Urine filtration membrane under a 4× objective, photographed by an automated digital microscope.
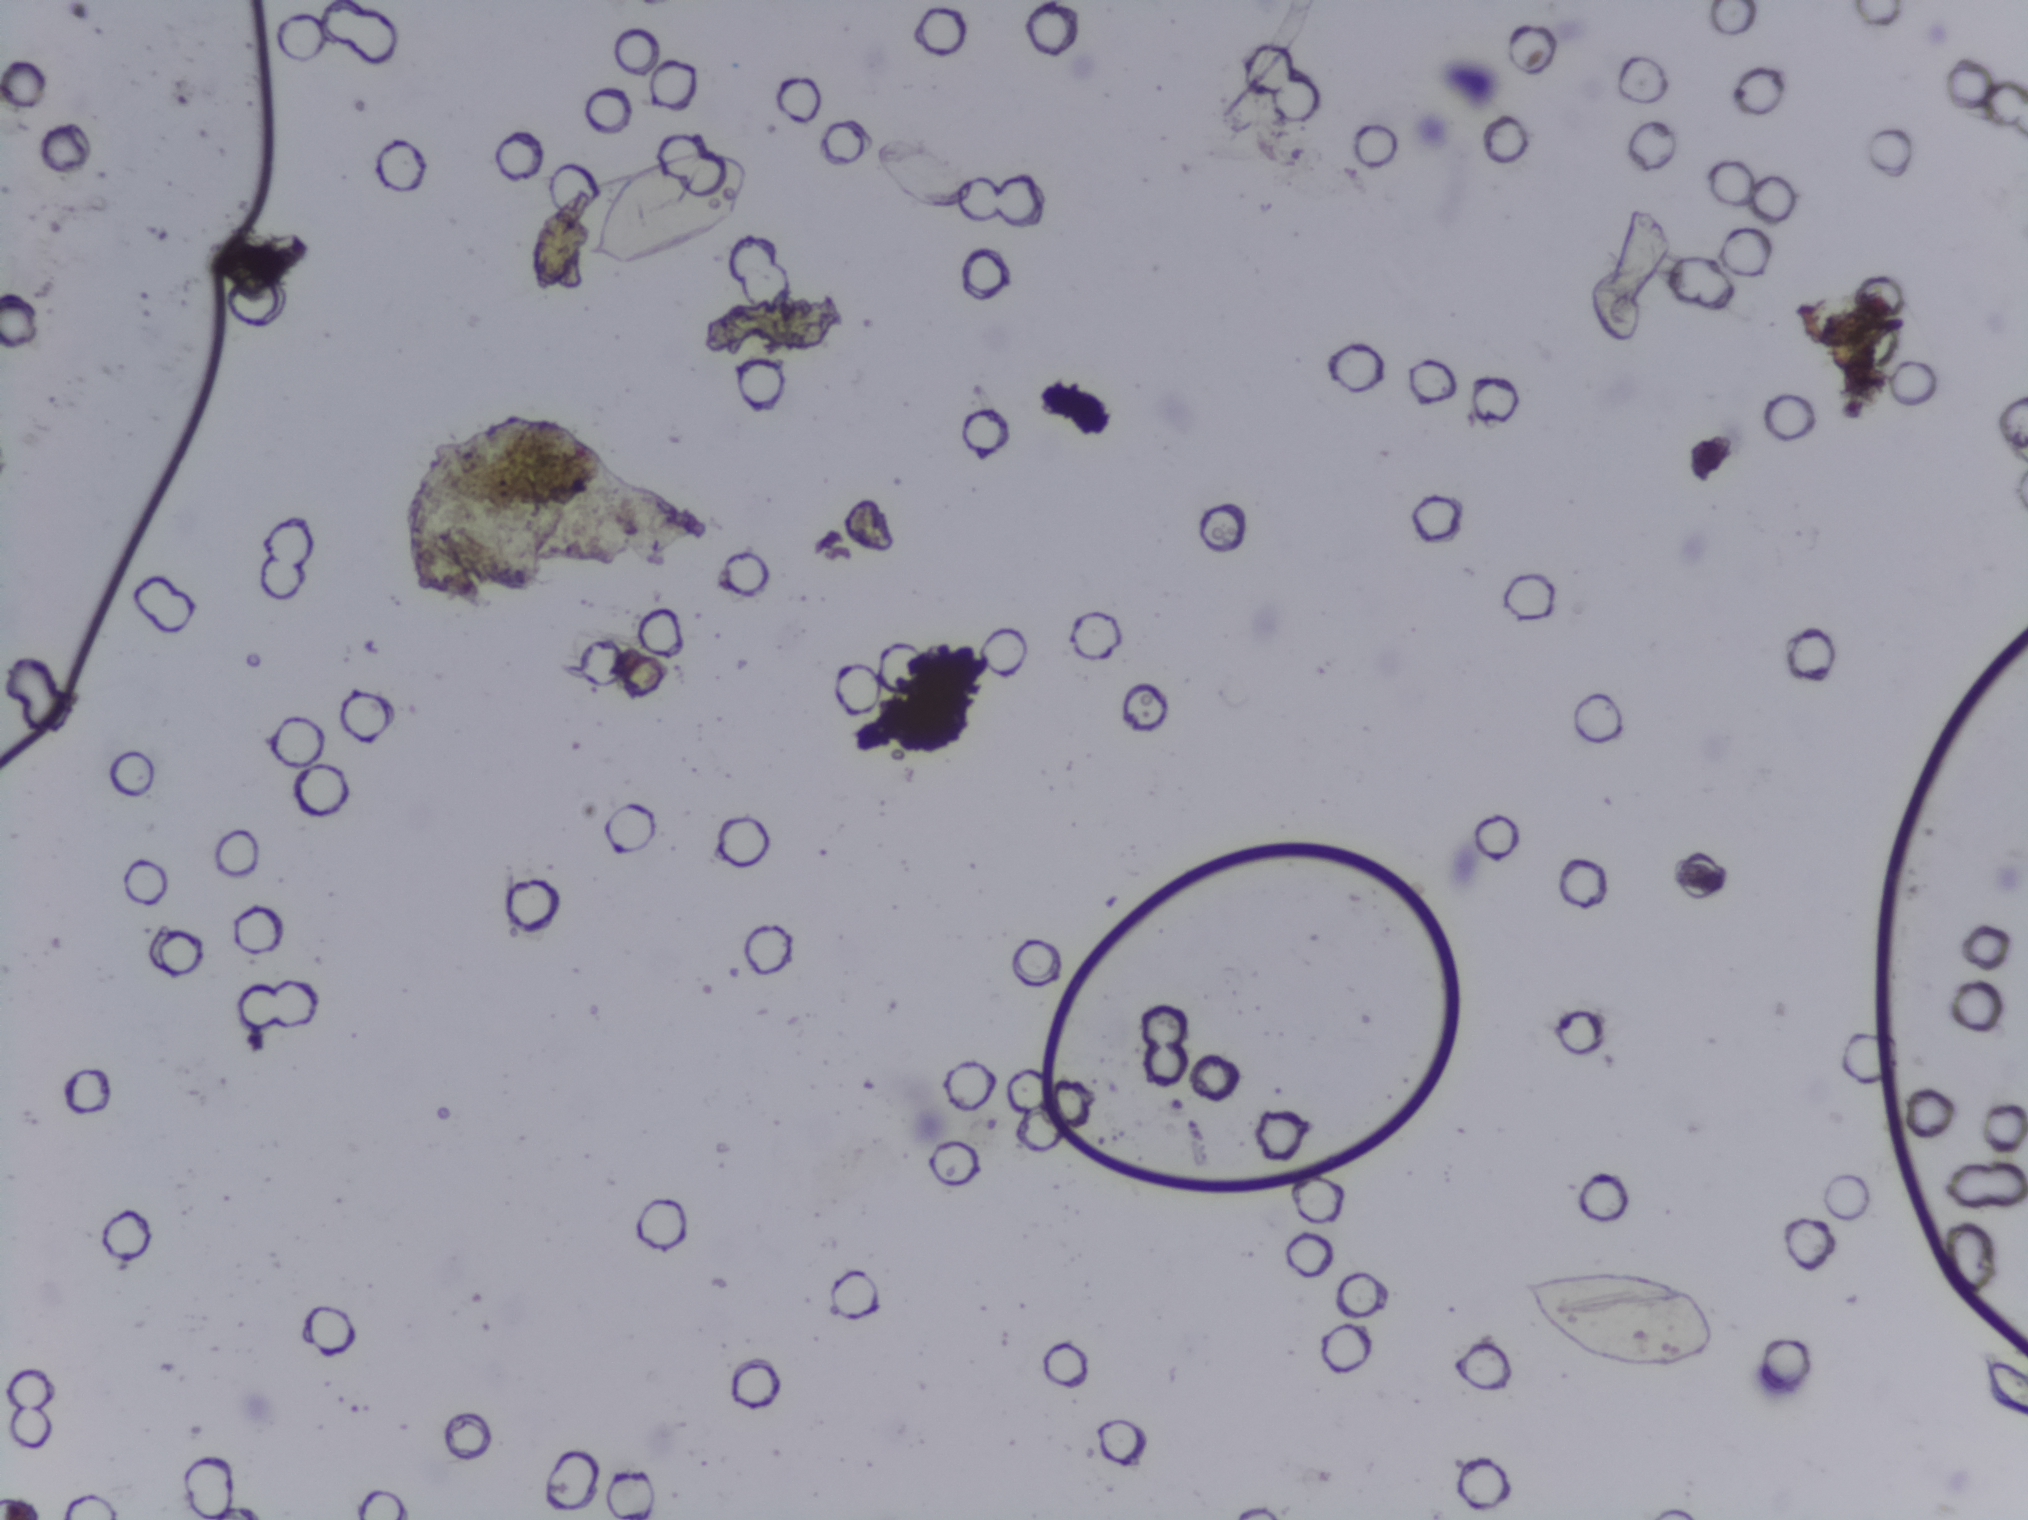
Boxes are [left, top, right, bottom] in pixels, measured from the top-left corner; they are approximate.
Areas outlined as Schistosoma eggs, left to right:
1. [582, 147, 750, 267]
2. [1519, 1268, 1722, 1373]
The marked pixels themselves, not the boxes around them, cover about 1.0% of the image. Eggs that touch can end up inside the same outlined area.